Photograph from an automated digital microscope: urine filter membrane, 4× objective.
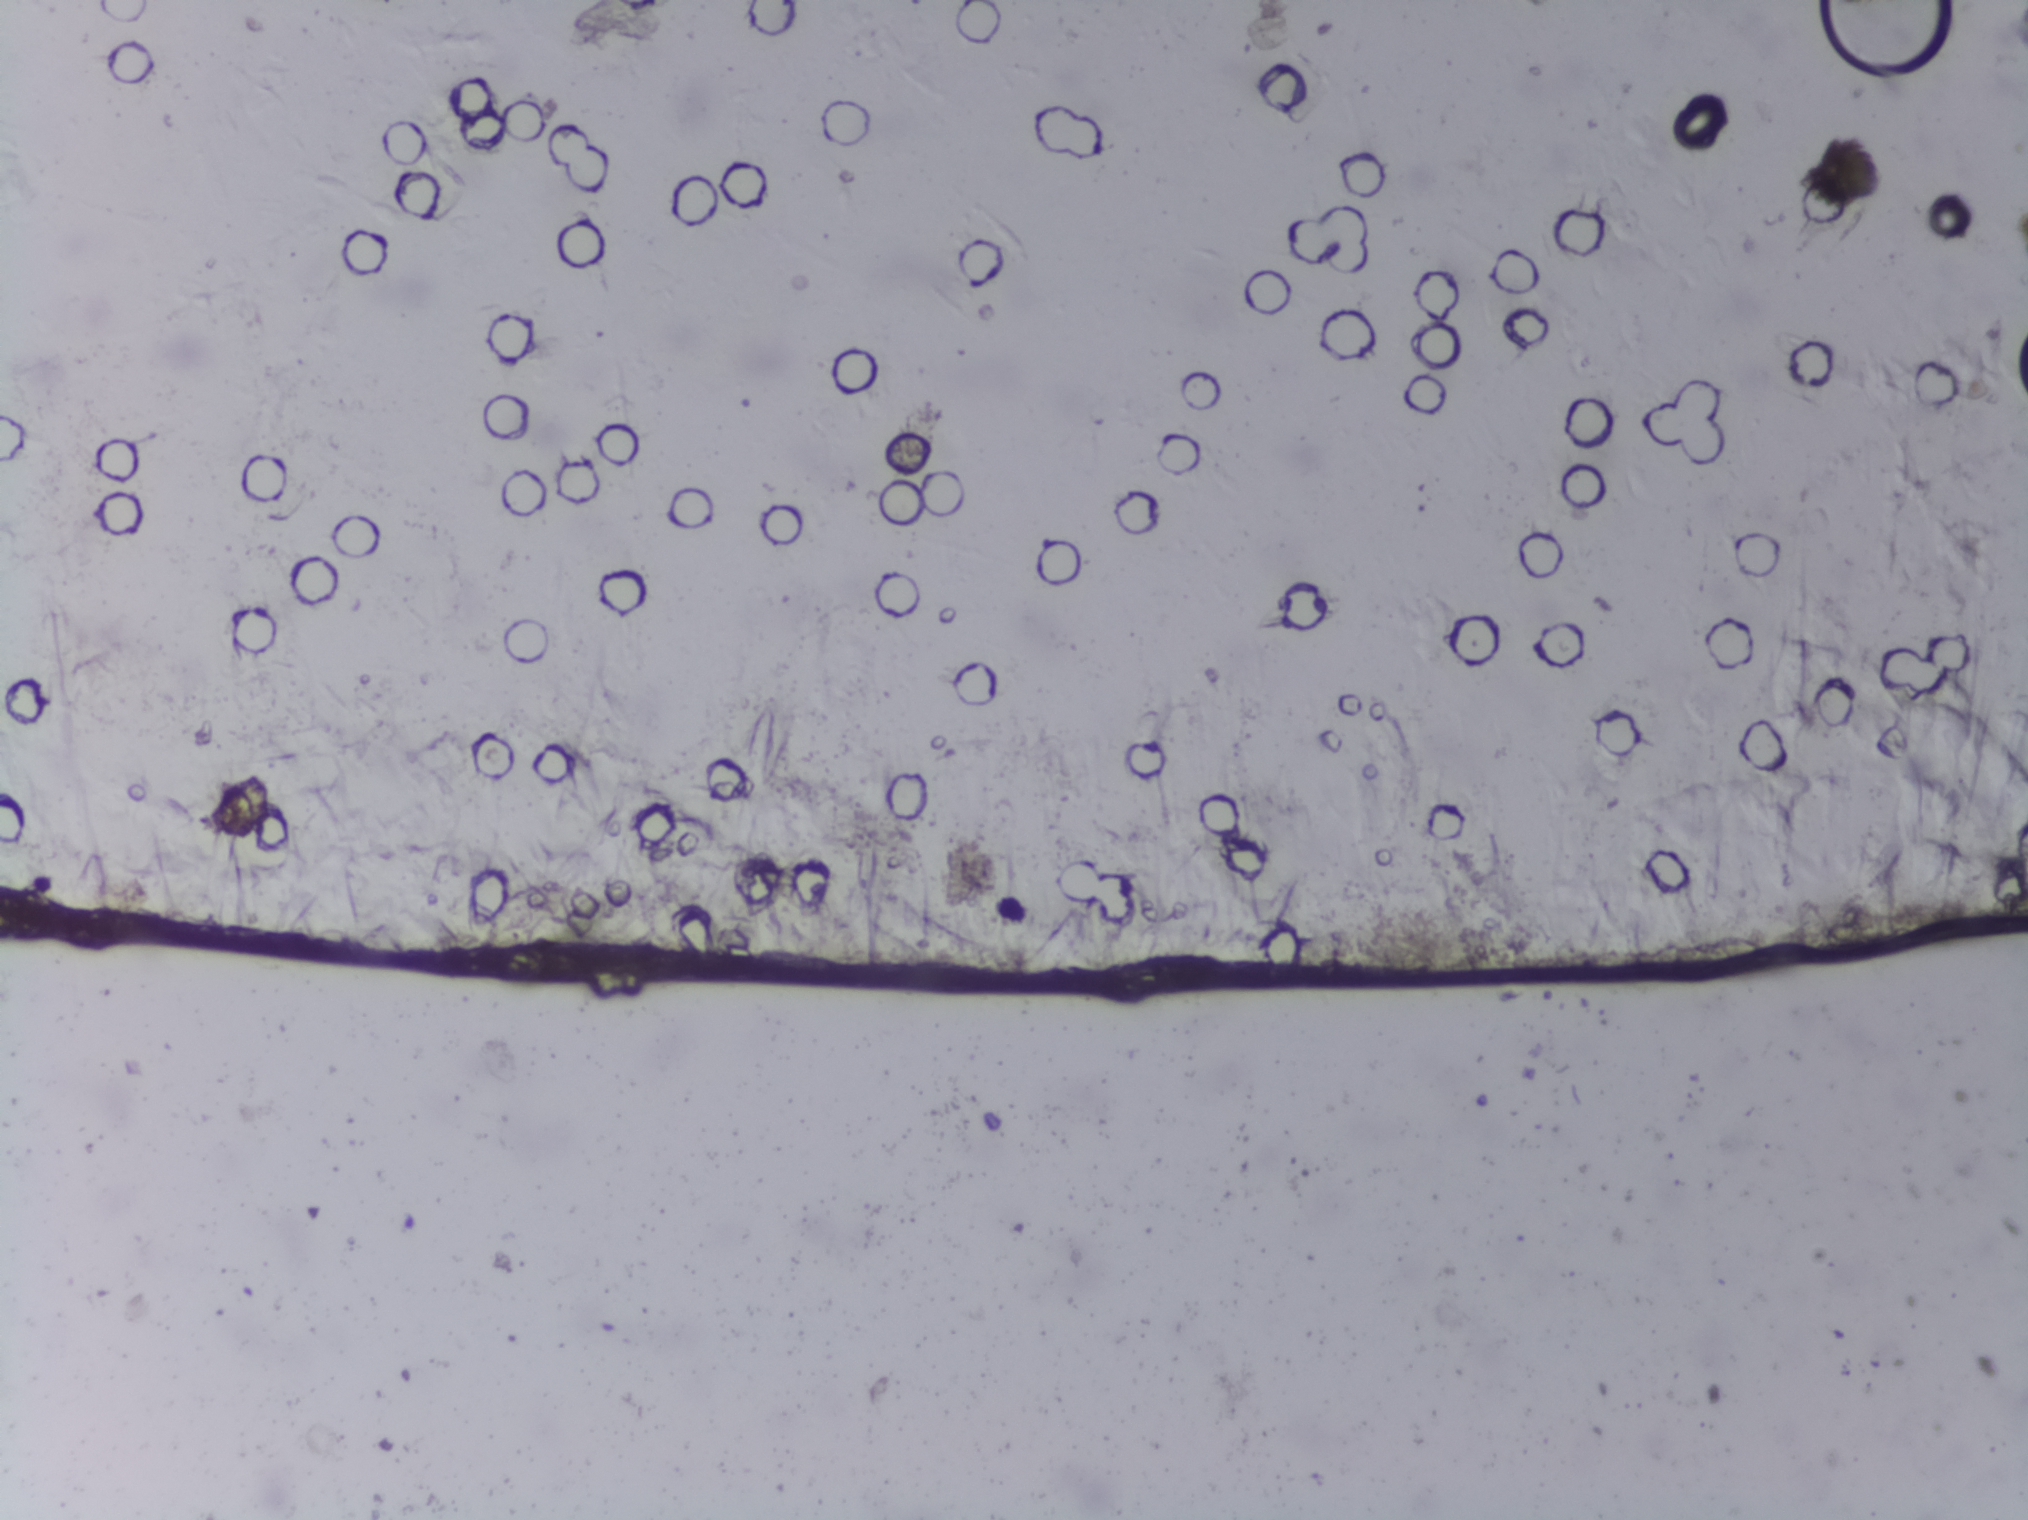
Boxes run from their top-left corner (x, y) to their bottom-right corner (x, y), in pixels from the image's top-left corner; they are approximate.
Schistosoma eggs: none outlined.